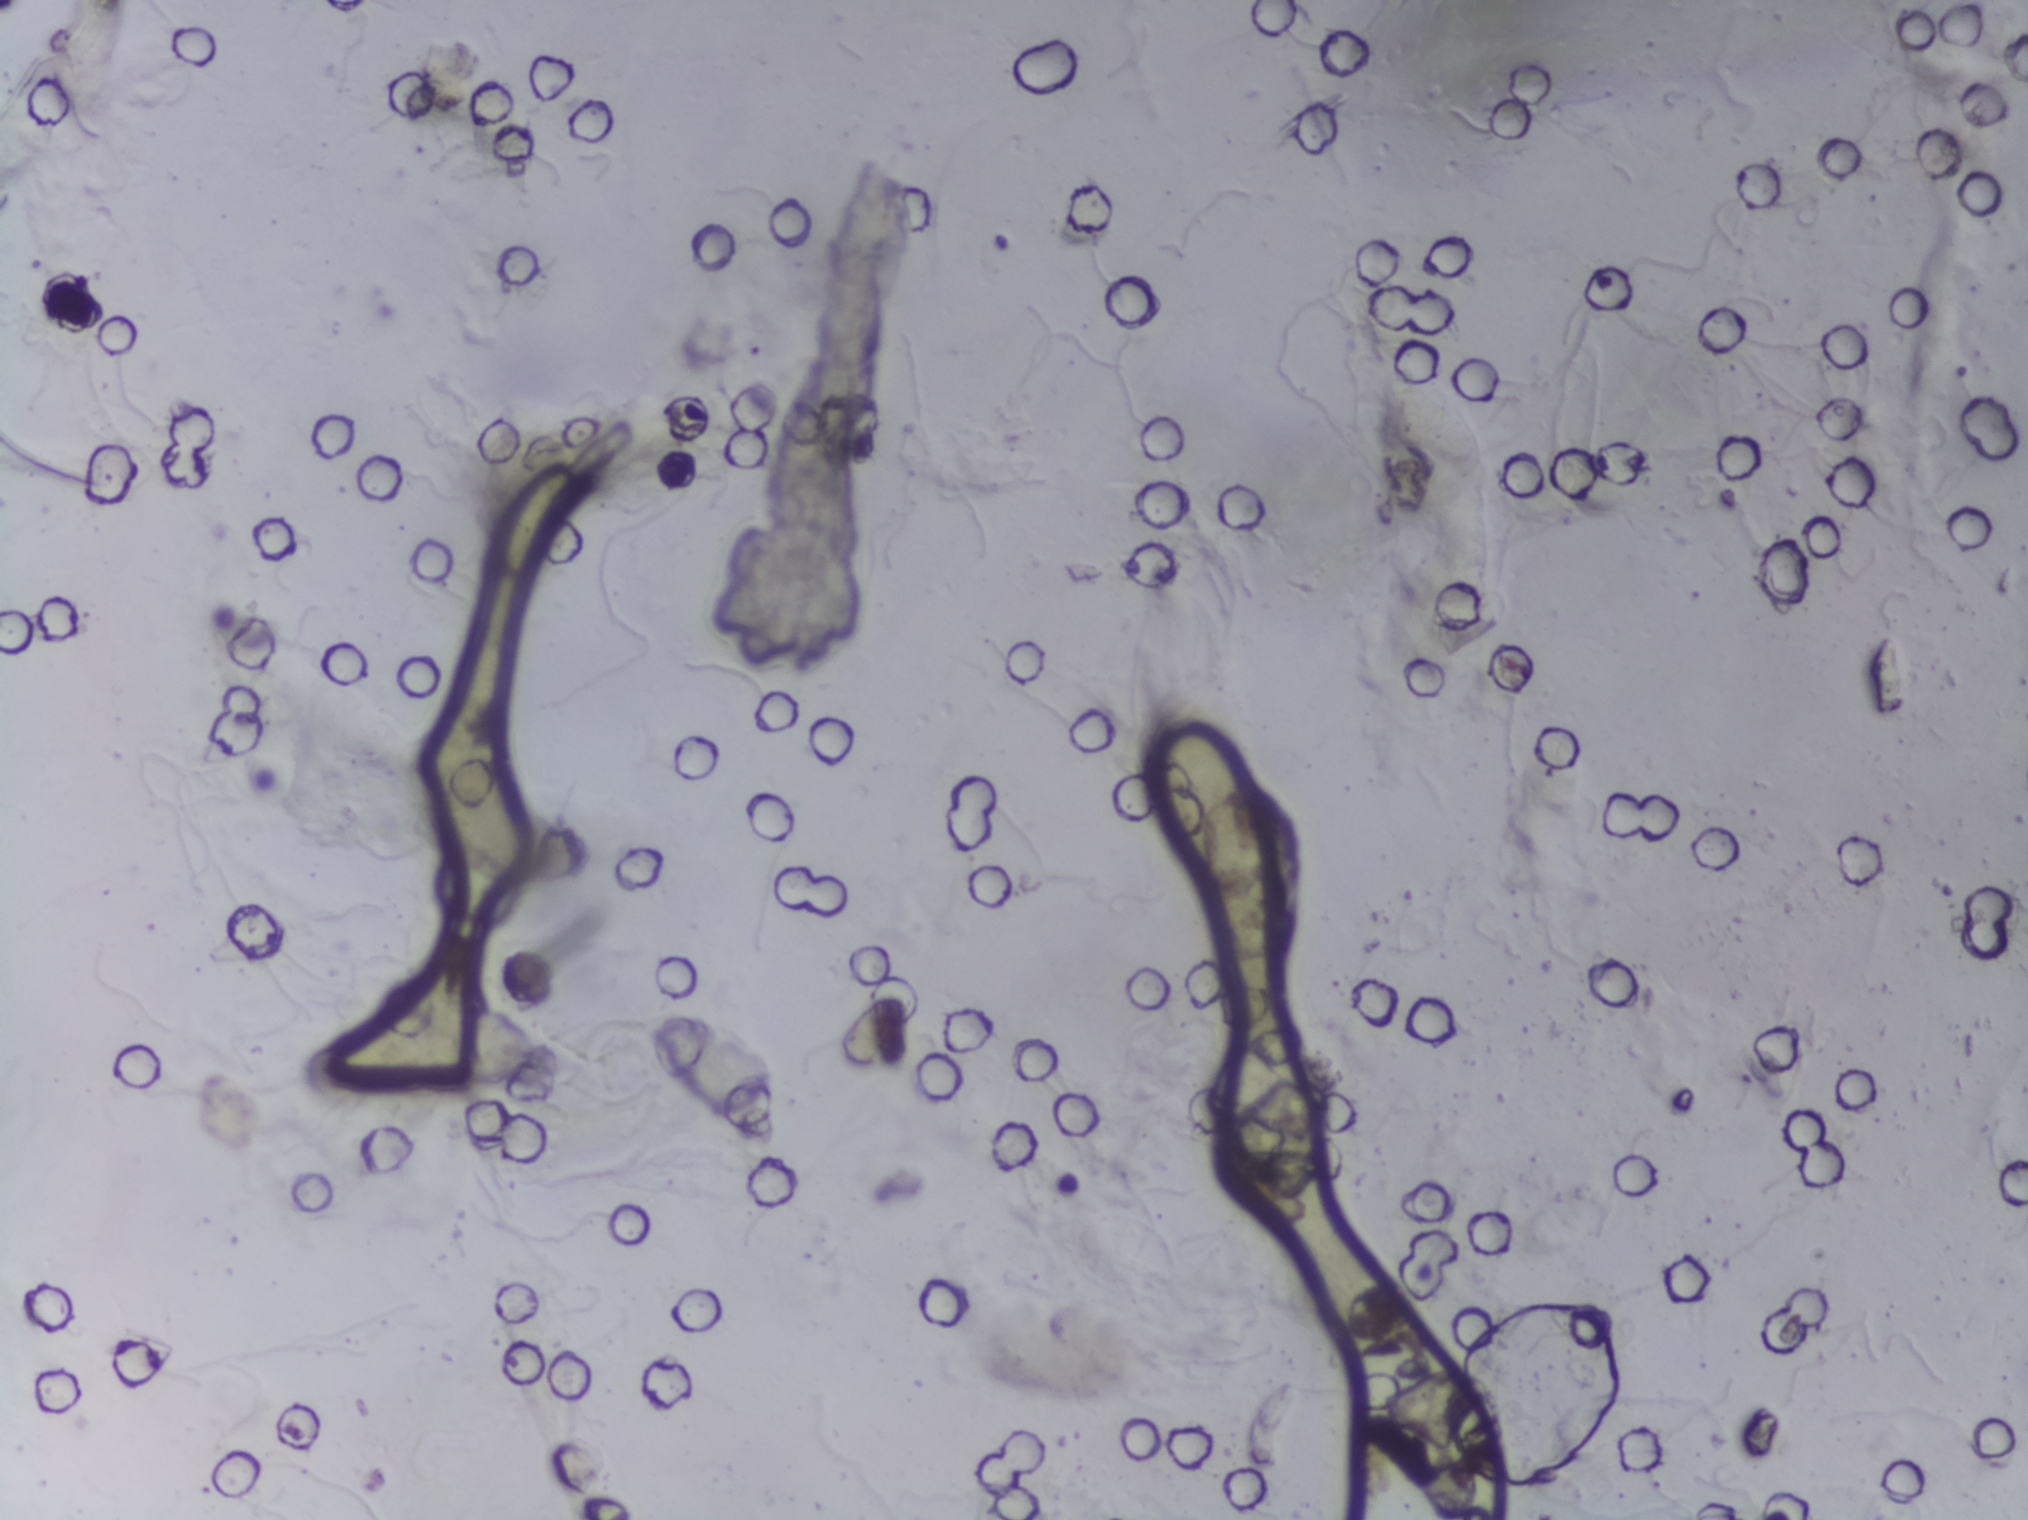
Urine filtration membrane under a 4× objective, photographed by an automated digital microscope.
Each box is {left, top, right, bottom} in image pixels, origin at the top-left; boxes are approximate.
The expert annotation marks no Schistosoma egg in this field of view.